Urine filtration membrane under a 4× objective, photographed by an automated digital microscope. The field of view is about 1.5 mm × 1.1 mm.
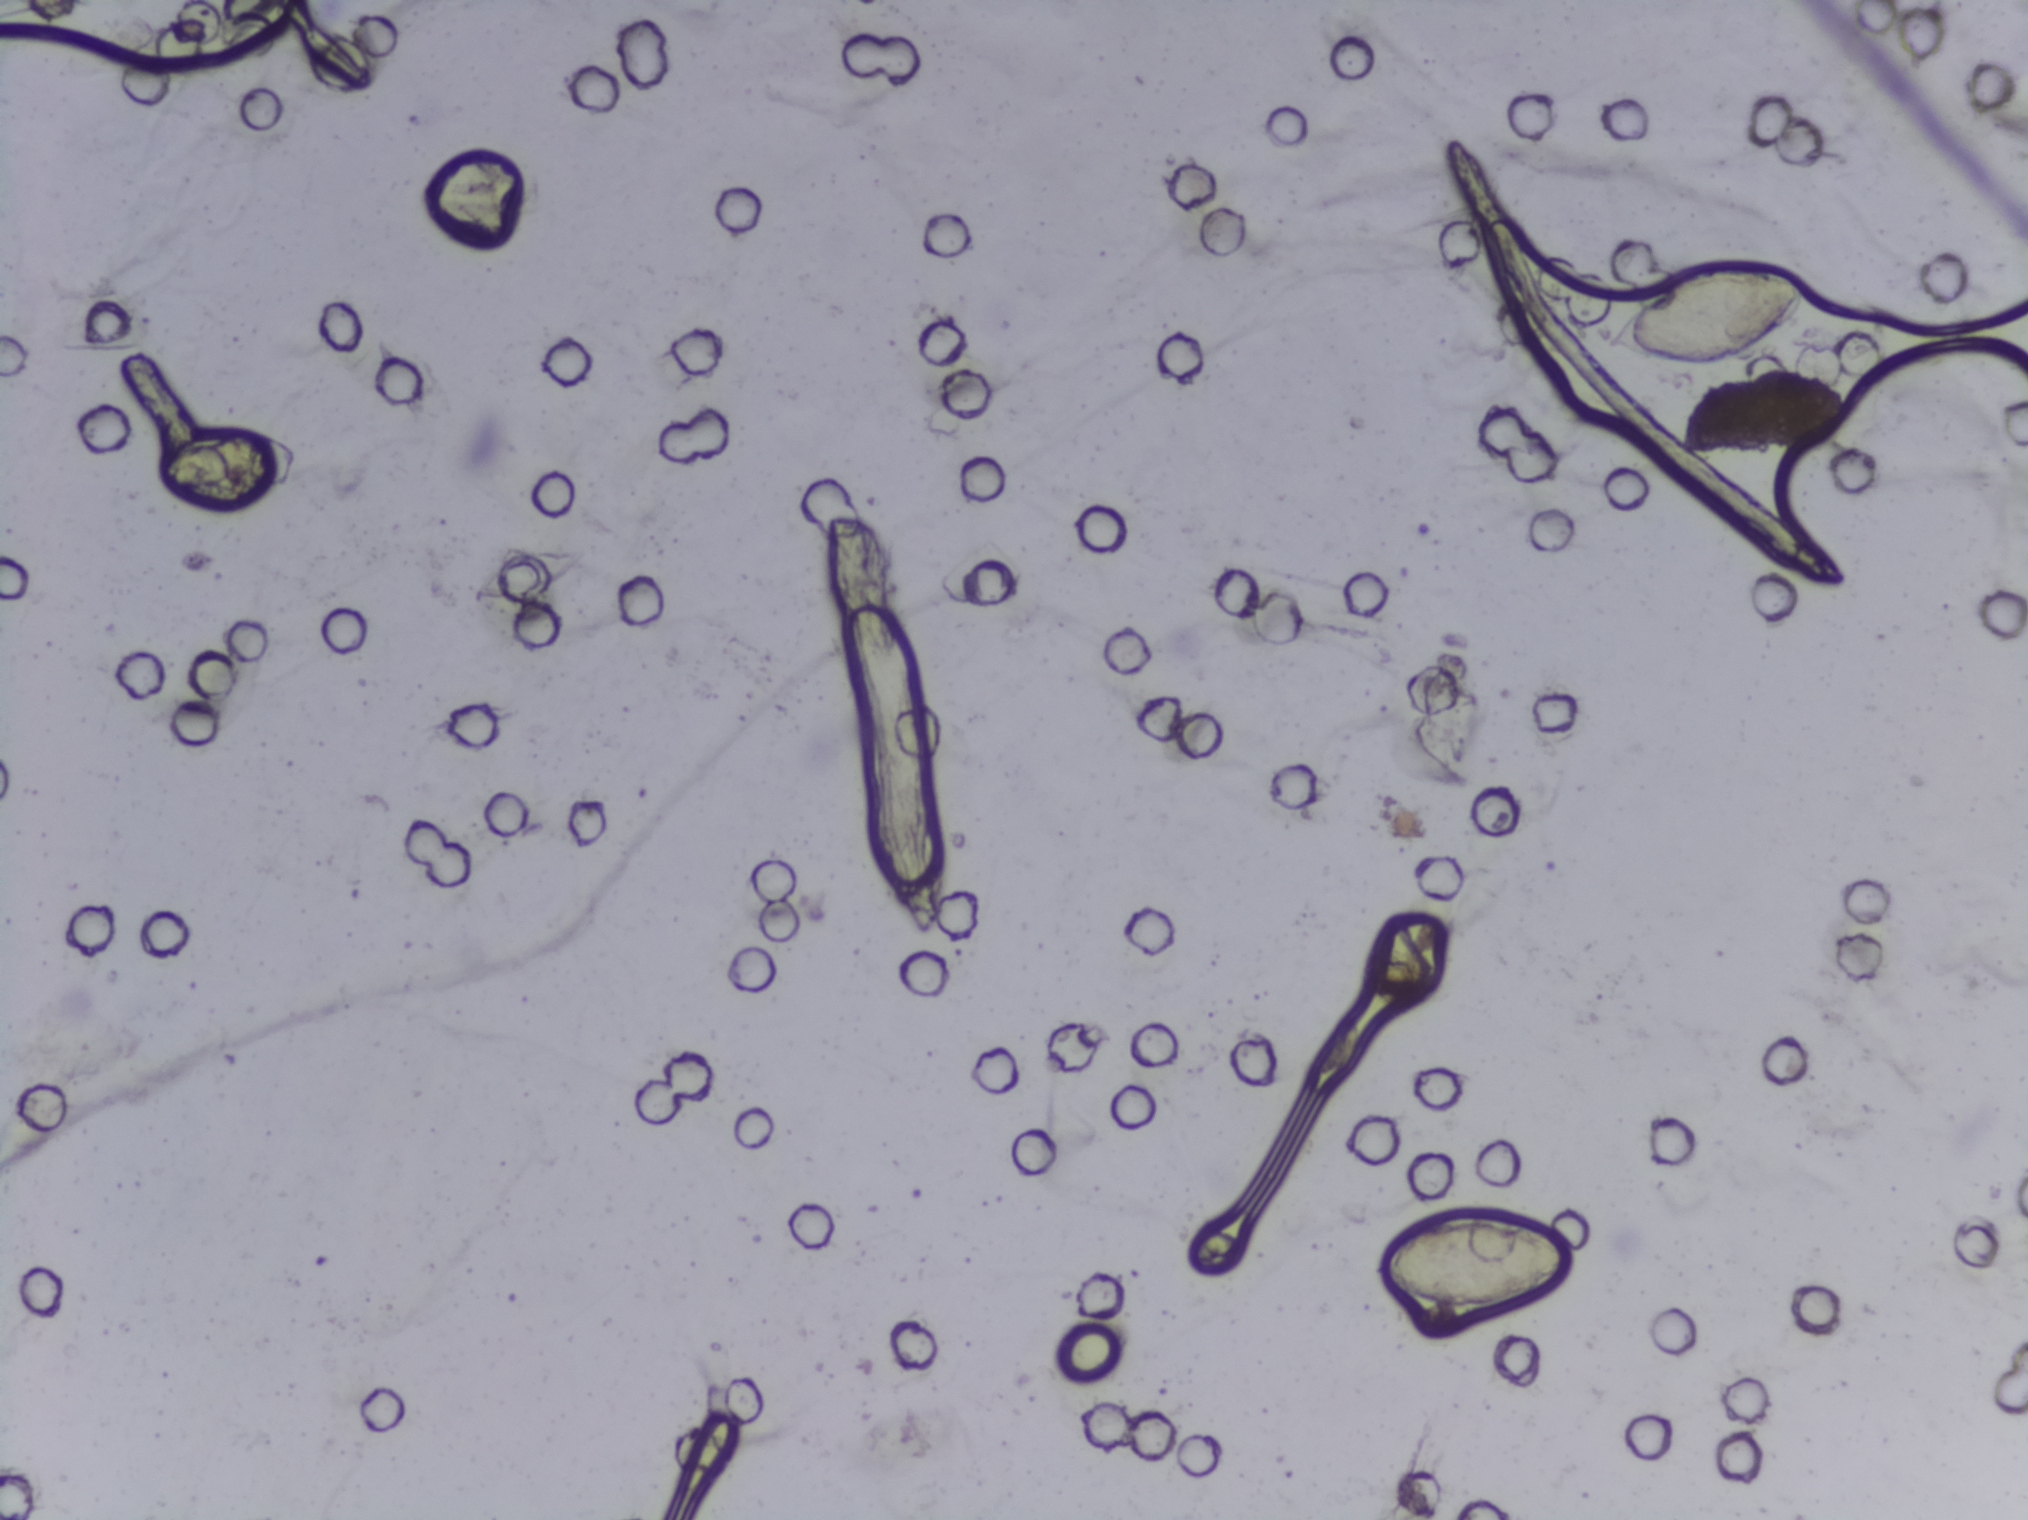
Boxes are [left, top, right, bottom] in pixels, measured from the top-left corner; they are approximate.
Schistosoma eggs are outlined in two areas of this image, listed from left to right: [1370, 1215, 1571, 1306] and [1604, 268, 1805, 361]. The marked pixels themselves, not the boxes around them, cover about 0.9% of the image. A single outlined area may contain several eggs.